Microscope photograph (4× objective) of a membrane that a urine sample was filtered through.
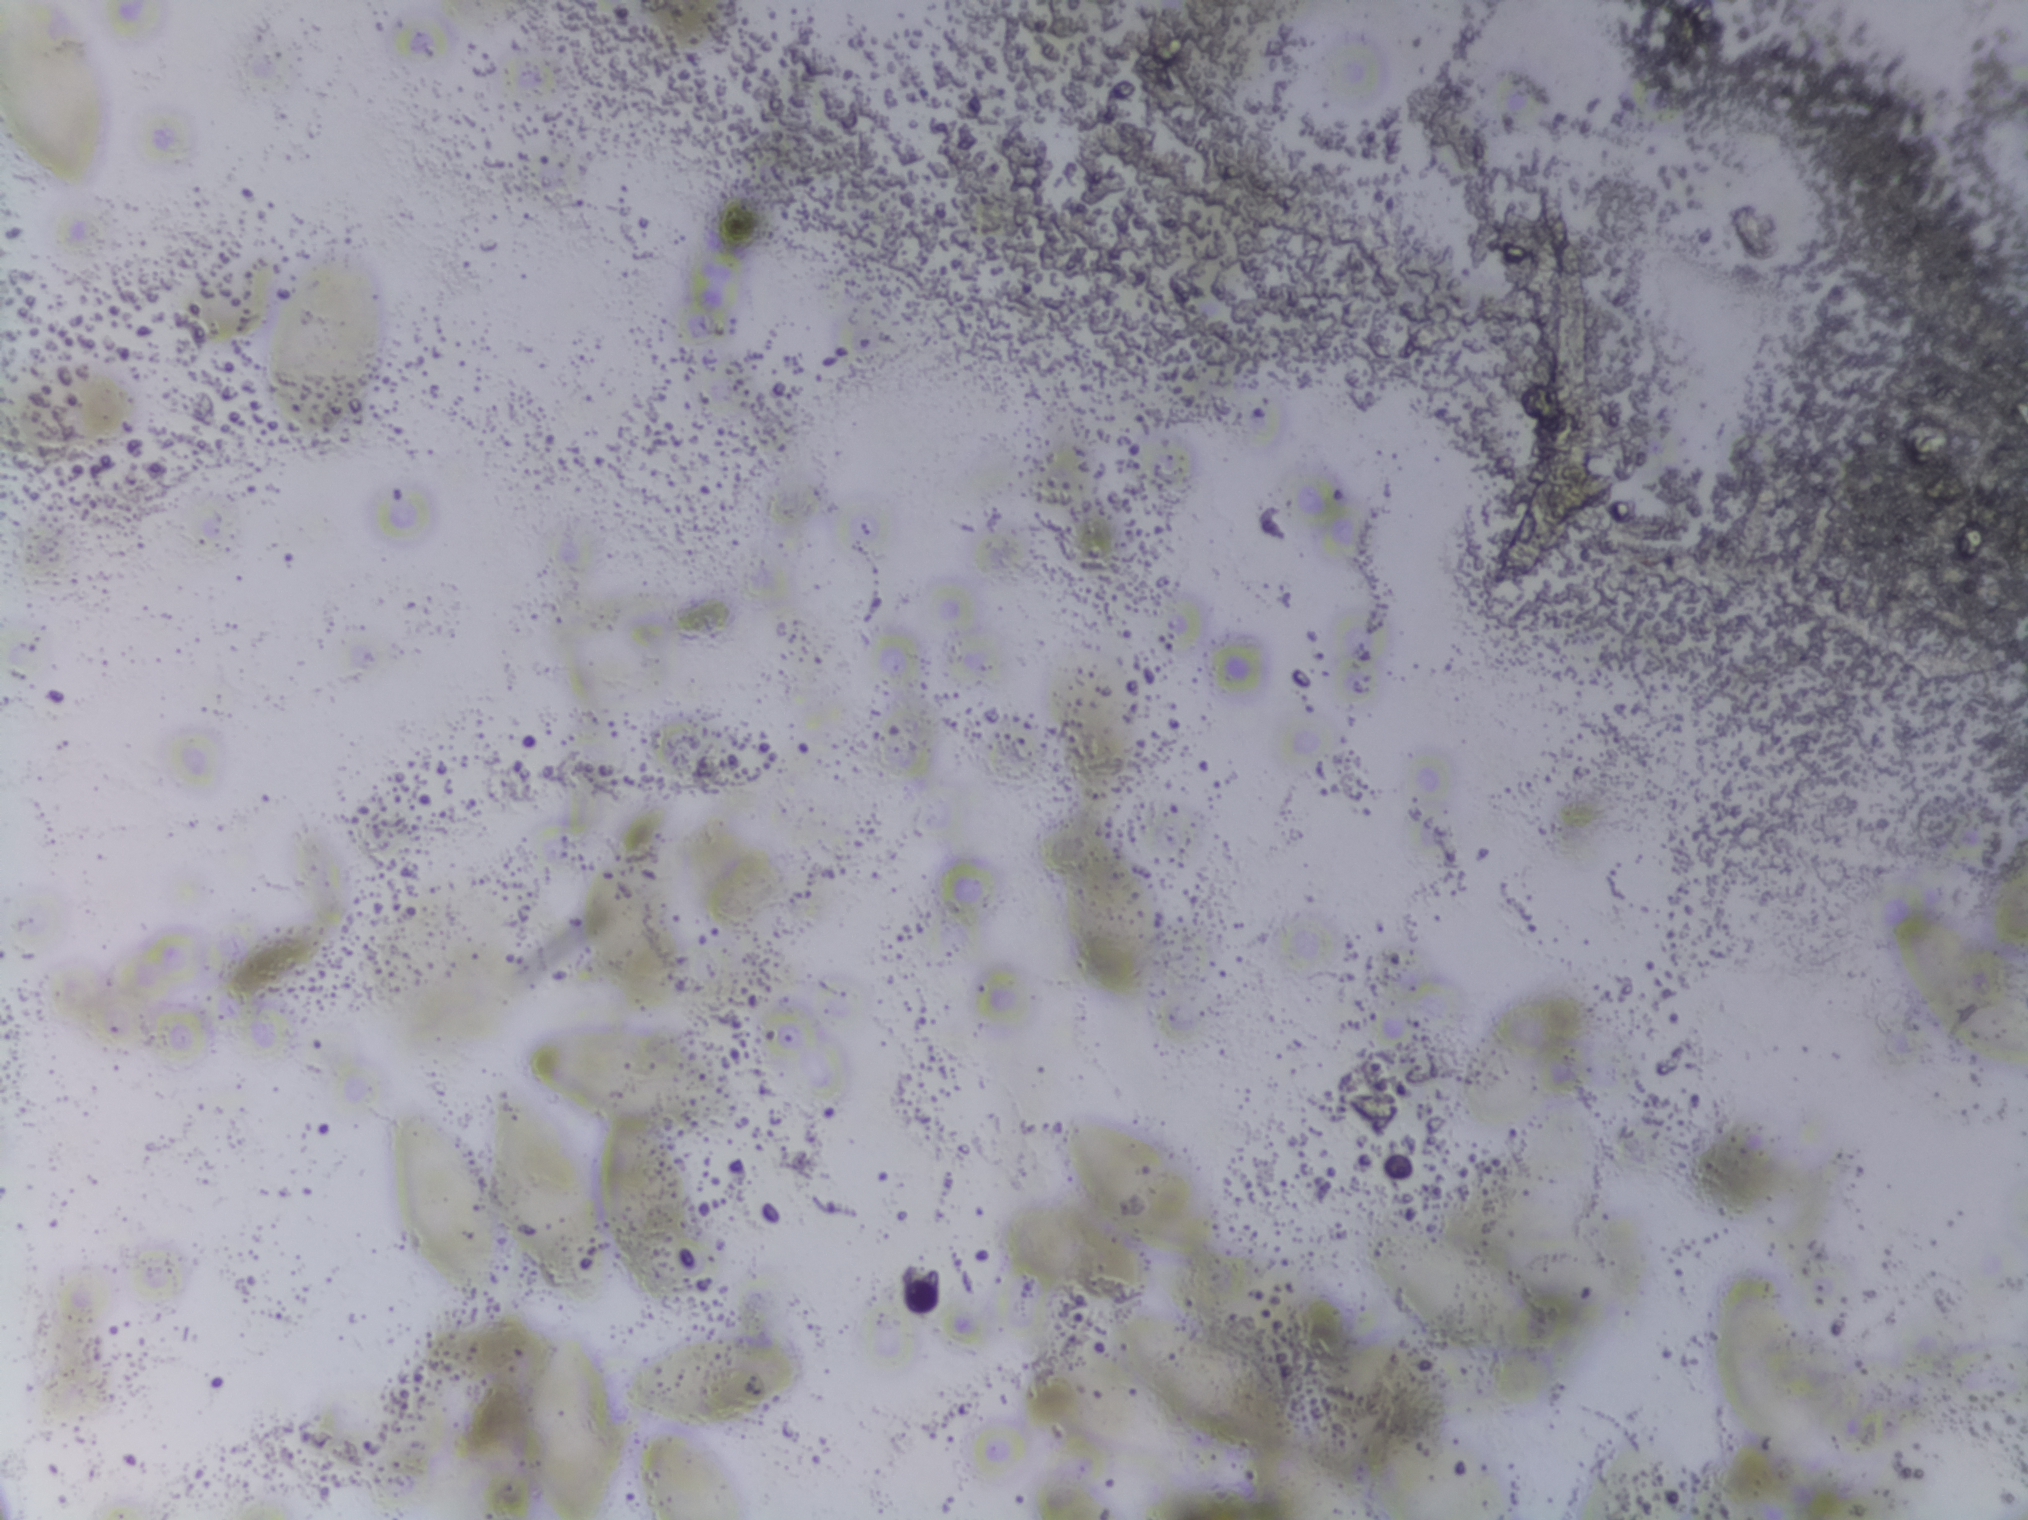
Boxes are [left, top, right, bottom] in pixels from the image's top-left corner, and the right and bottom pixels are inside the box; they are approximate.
The expert annotation outlines no Schistosoma egg in this image.